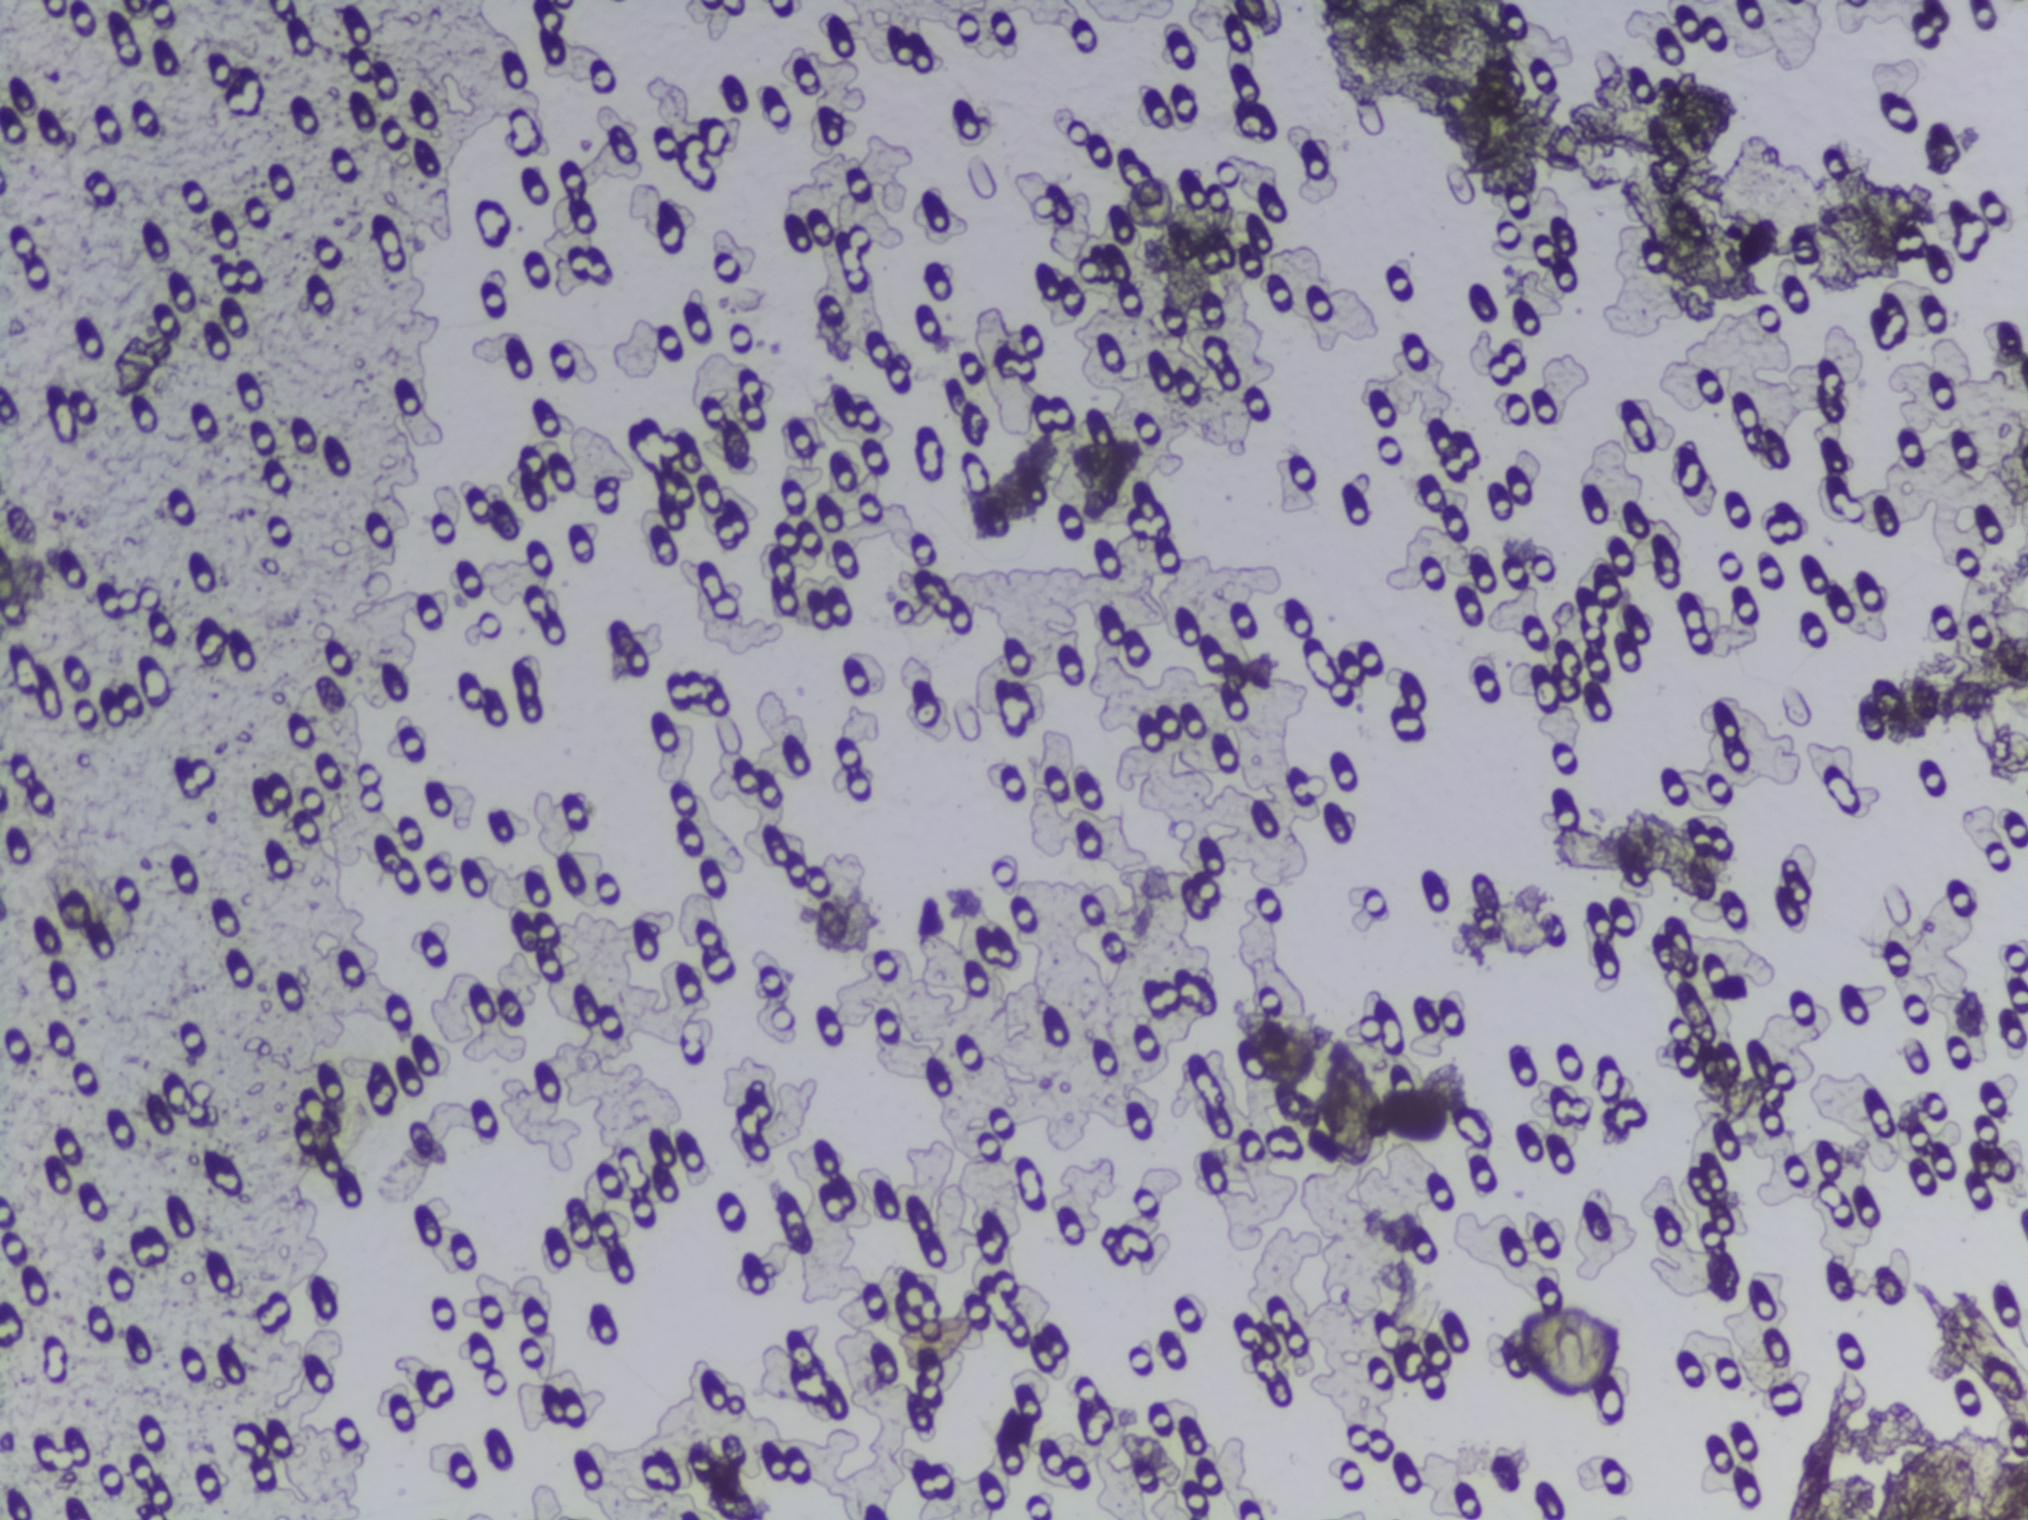
Photograph from an automated digital microscope: urine filter membrane, 4× objective. The field of view is about 1.5 mm × 1.1 mm.
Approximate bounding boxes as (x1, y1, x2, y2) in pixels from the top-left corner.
No Schistosoma egg is outlined in this image's expert annotation.